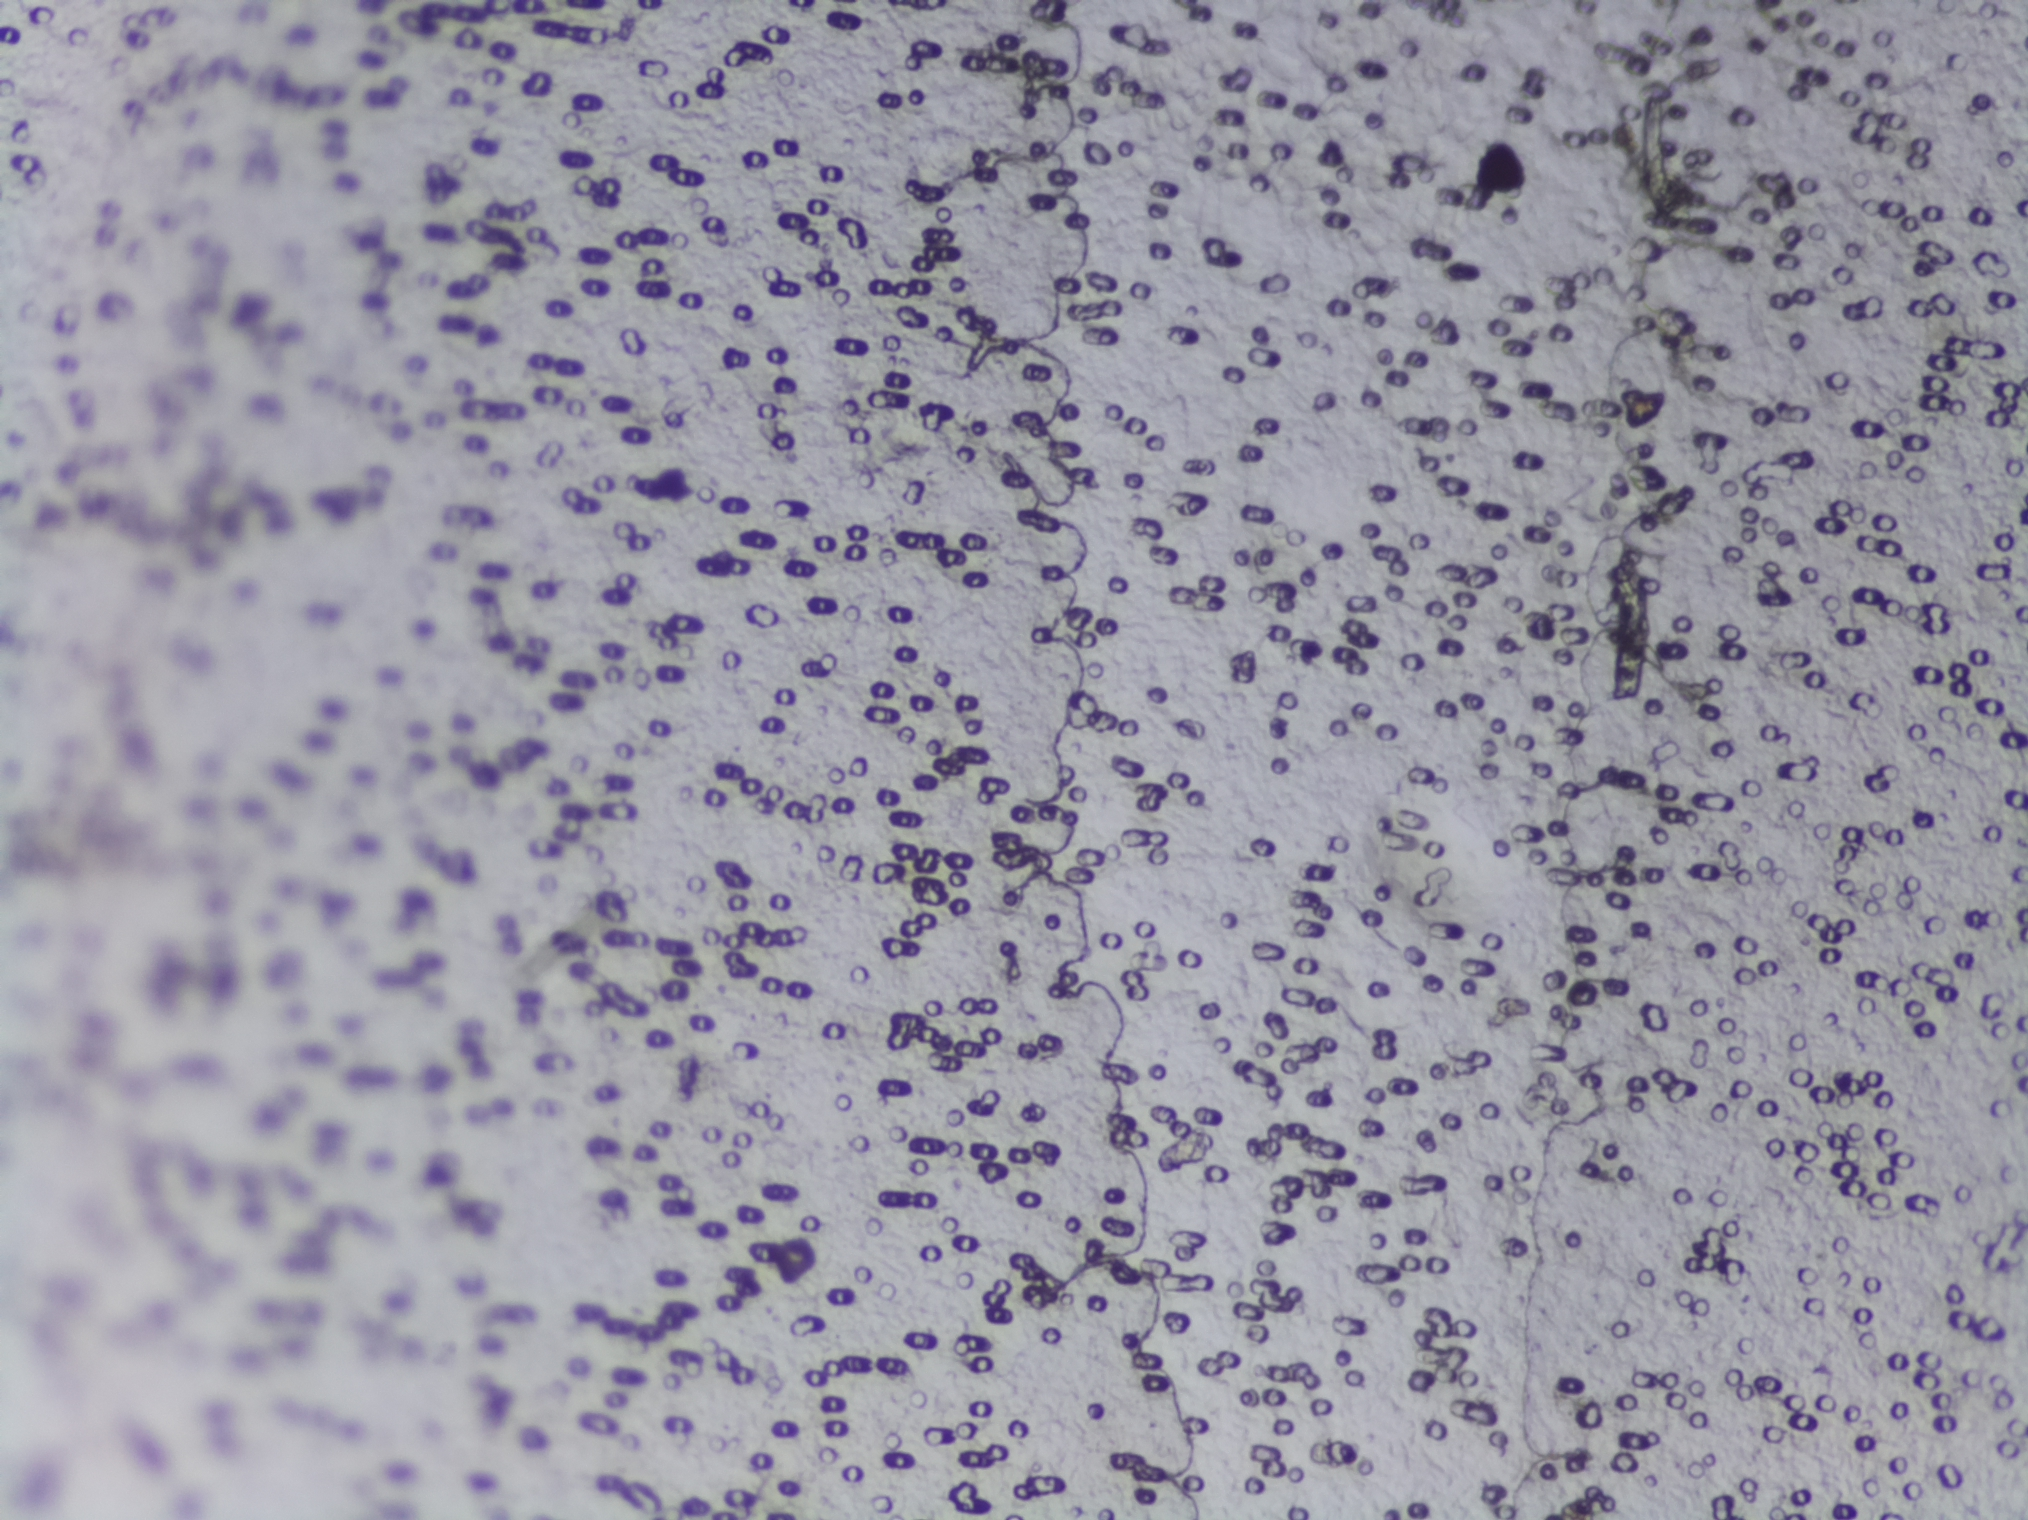
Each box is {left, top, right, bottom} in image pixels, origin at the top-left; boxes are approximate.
No area of this image was outlined as a Schistosoma egg.
Urine filtration membrane under a 4× objective, photographed by an automated digital microscope.